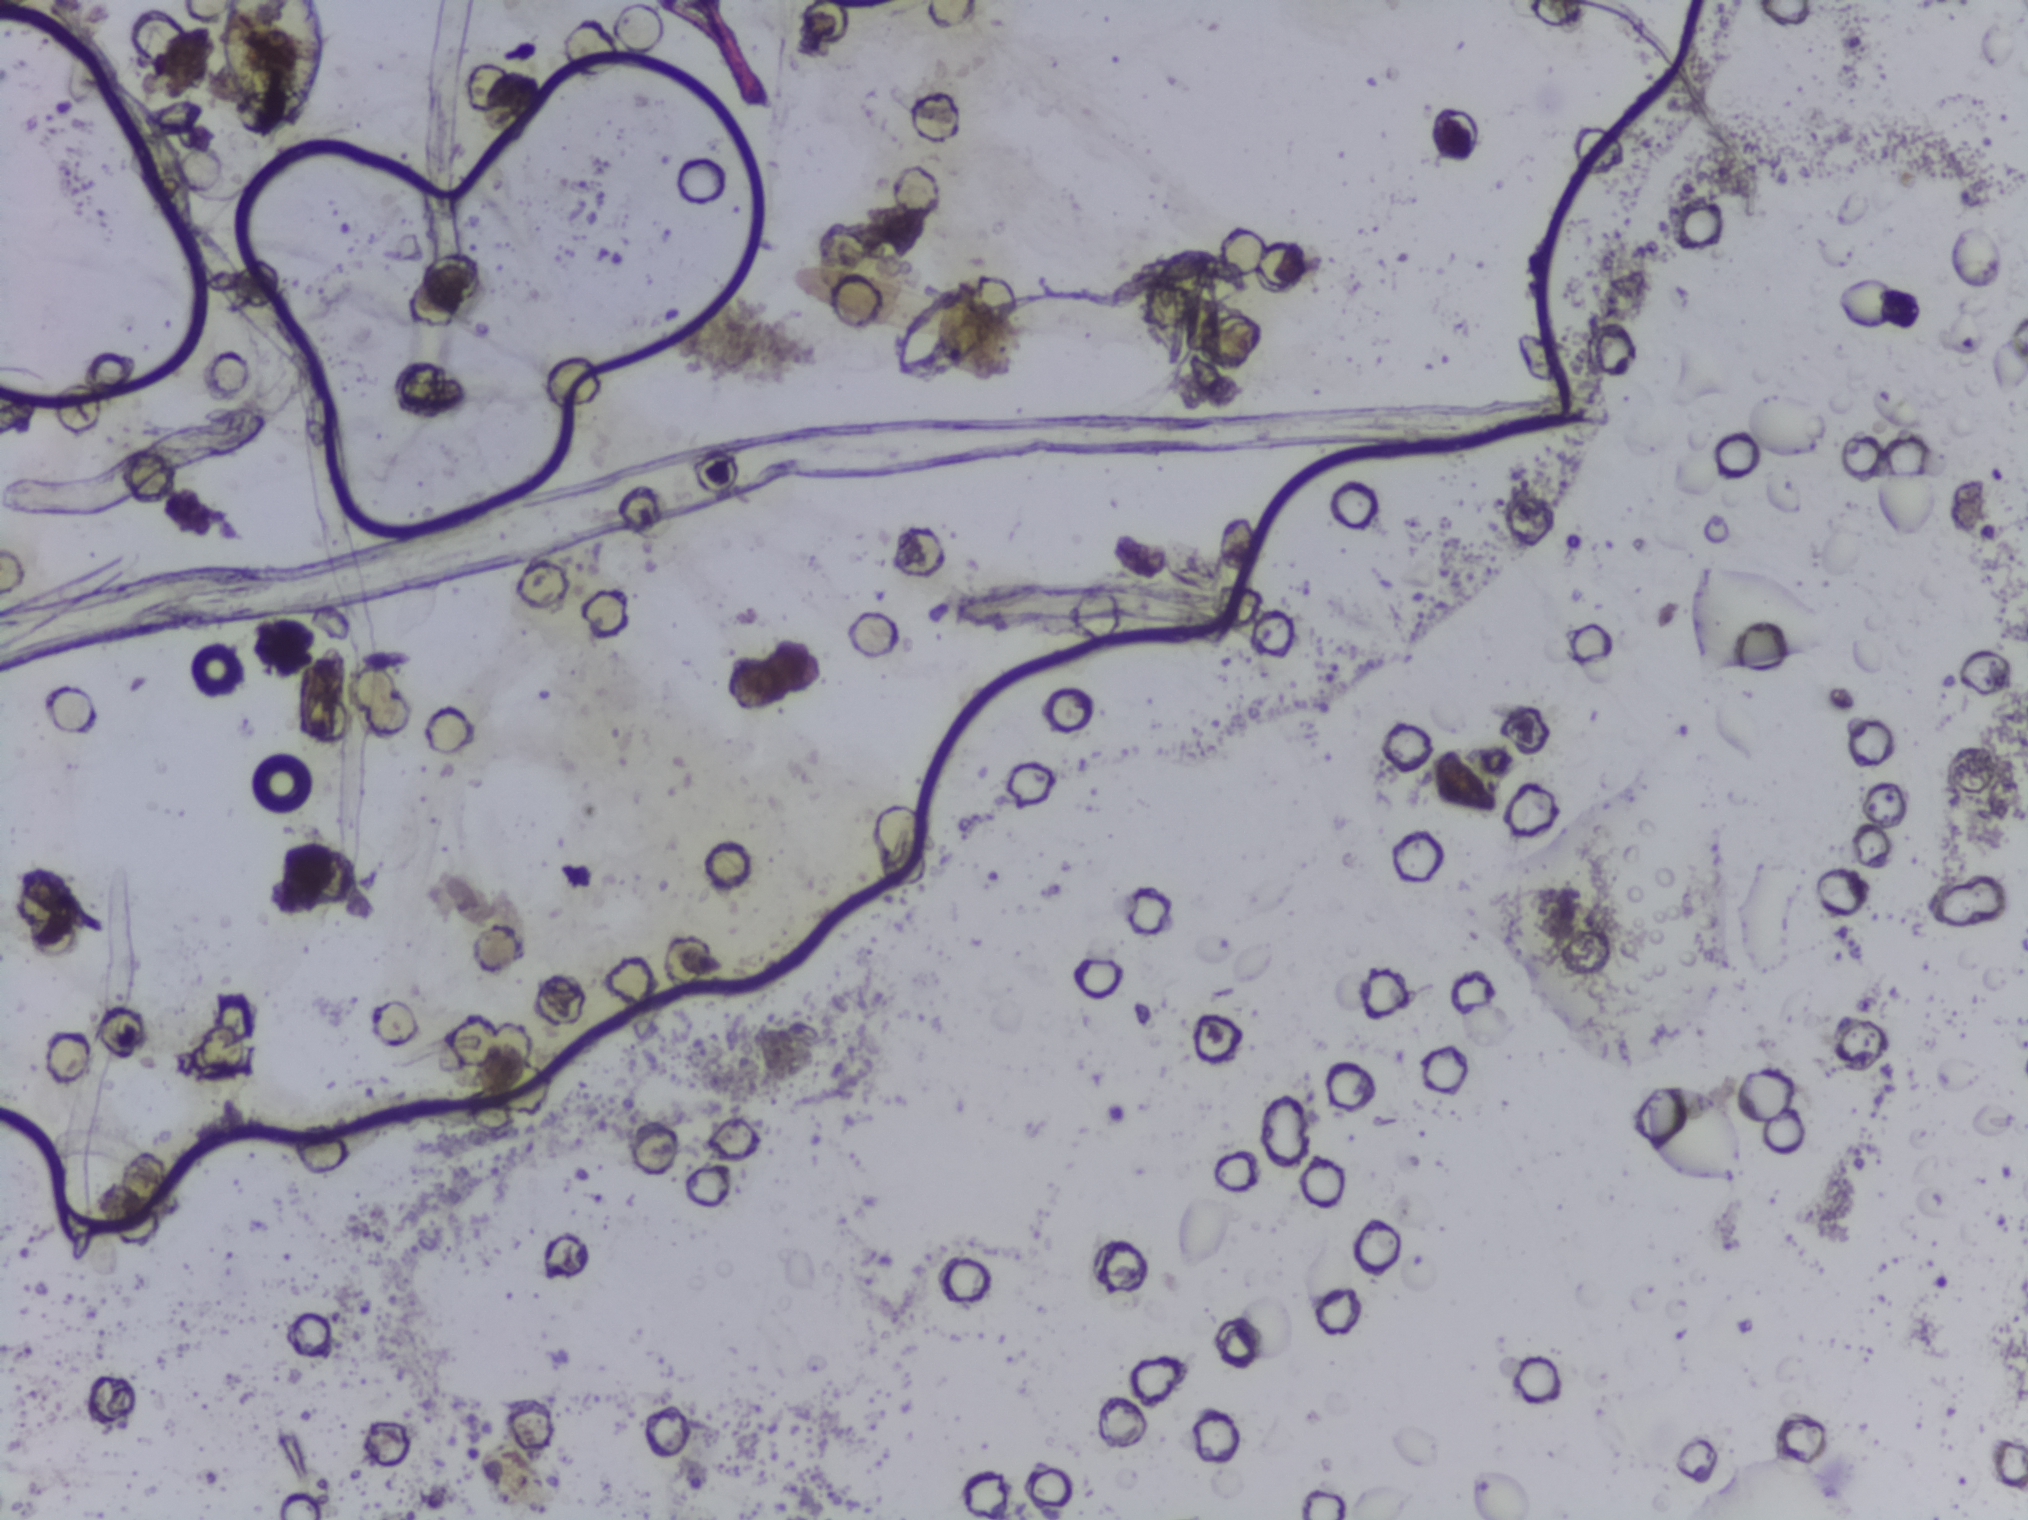
Urine filter membrane photographed through a 4× microscope objective.
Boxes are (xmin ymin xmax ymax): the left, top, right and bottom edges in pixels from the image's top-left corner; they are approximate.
The expert annotation outlines Schistosoma eggs at (xmin=216 ymin=0 xmax=323 ymax=153) (reaching the top edge of the frame). A single outlined area may contain several eggs. A marked egg may occasionally be S. mansoni rather than S. haematobium.